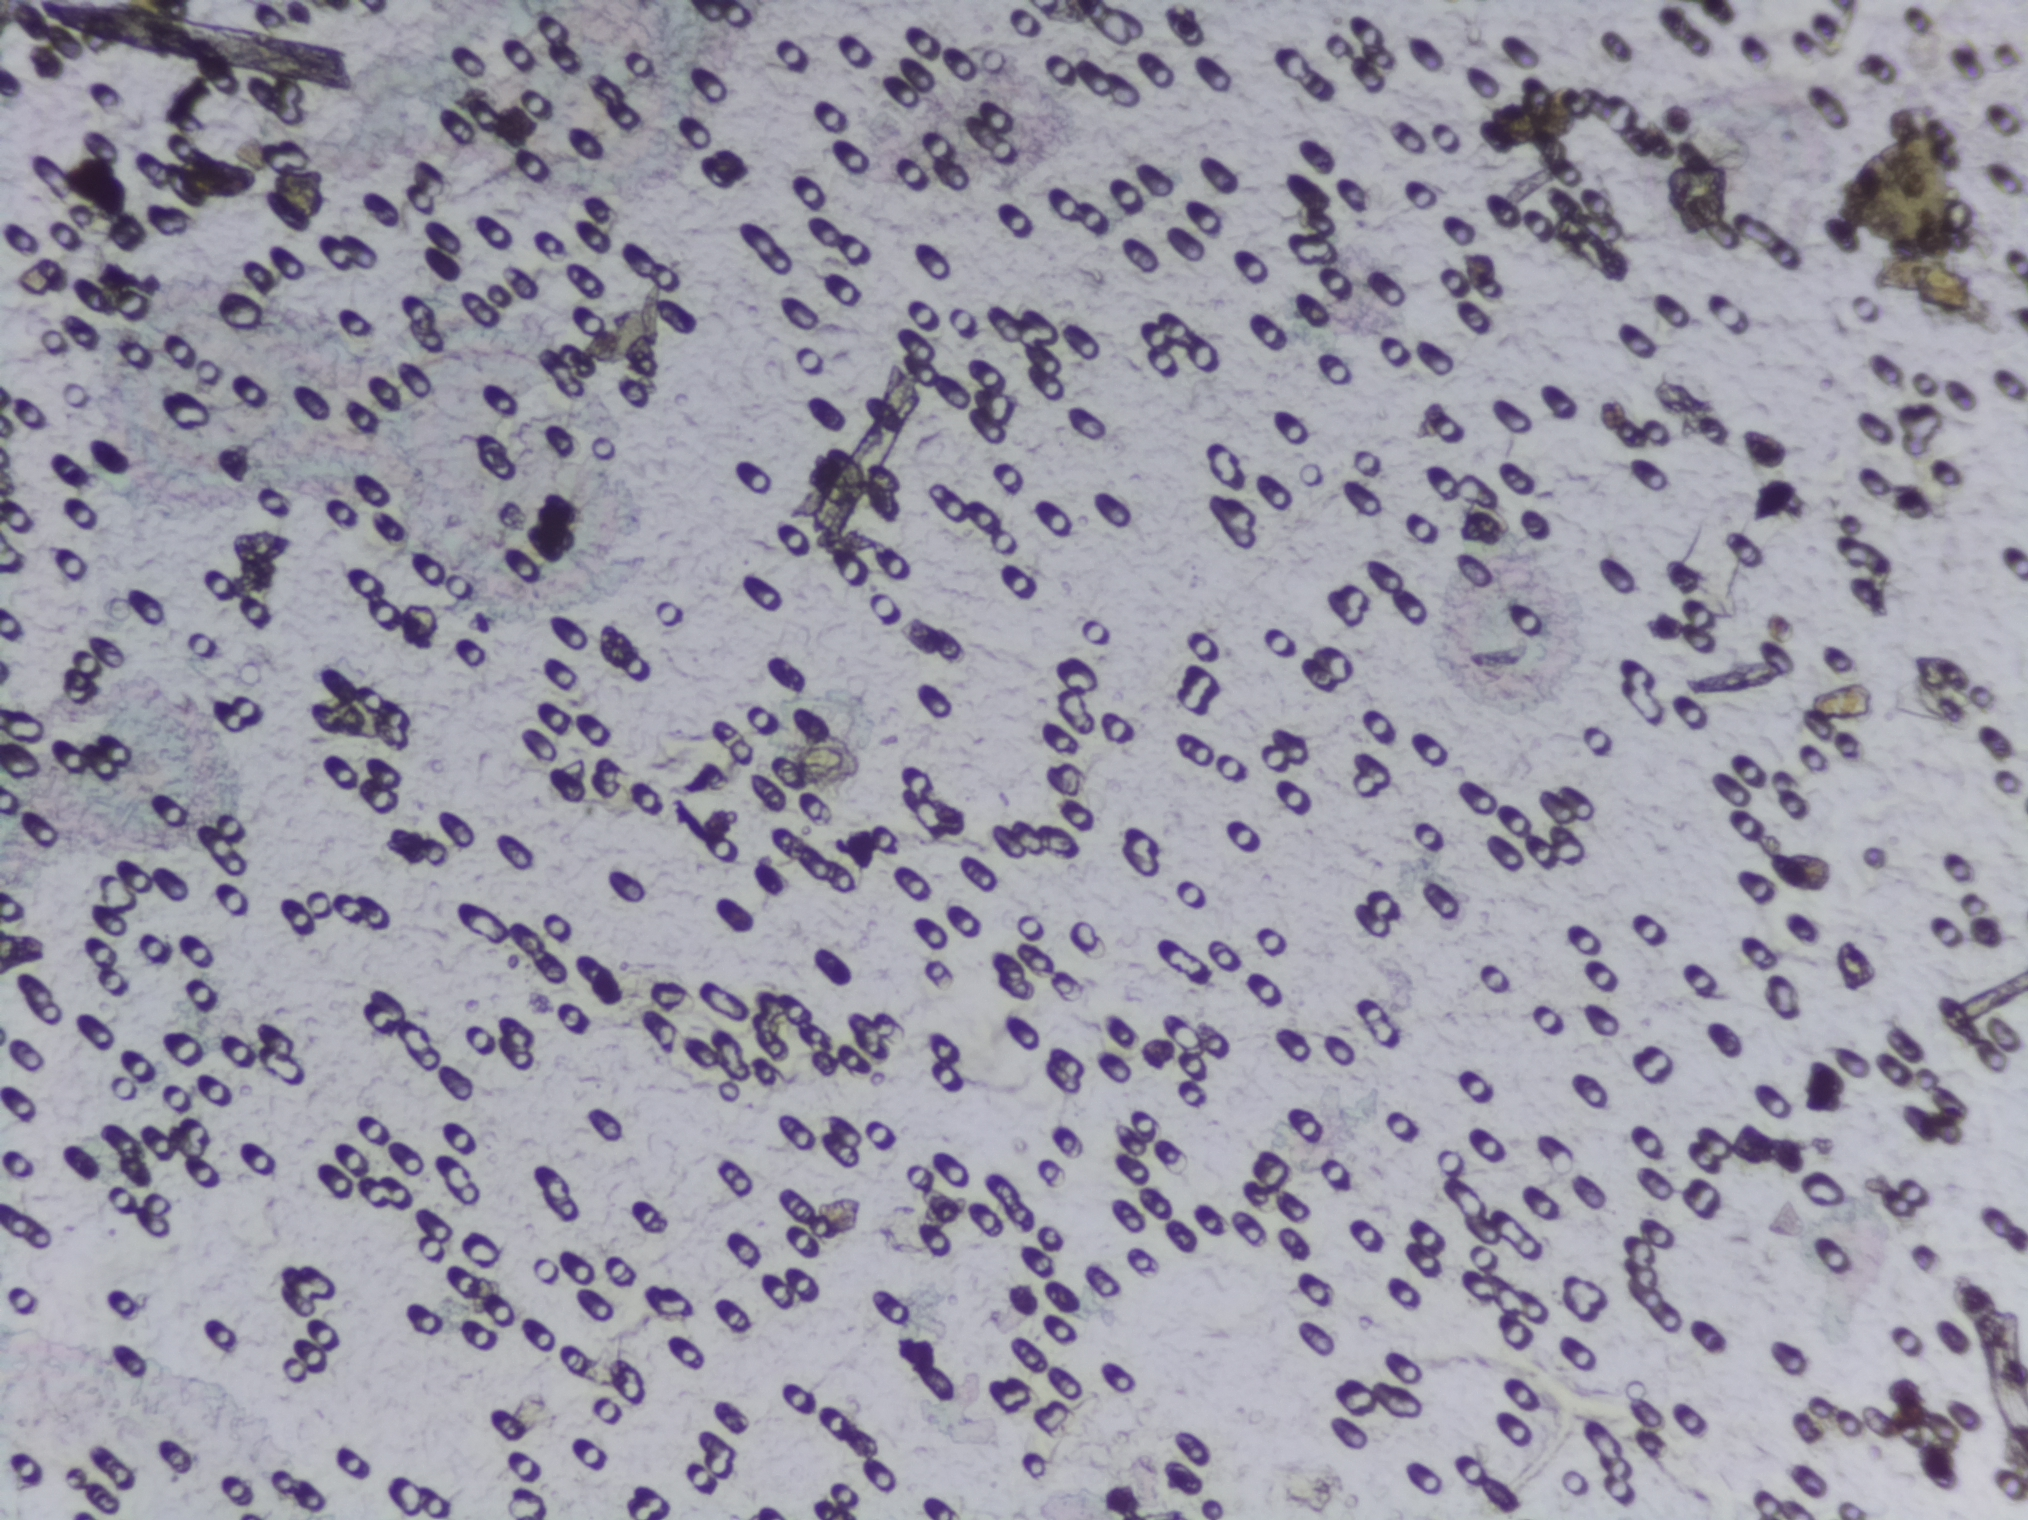
Microscope photograph (4× objective) of a membrane that a urine sample was filtered through. The field of view is about 1.5 mm × 1.1 mm.
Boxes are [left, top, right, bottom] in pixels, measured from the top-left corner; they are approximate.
No area of this image was outlined as a Schistosoma egg.